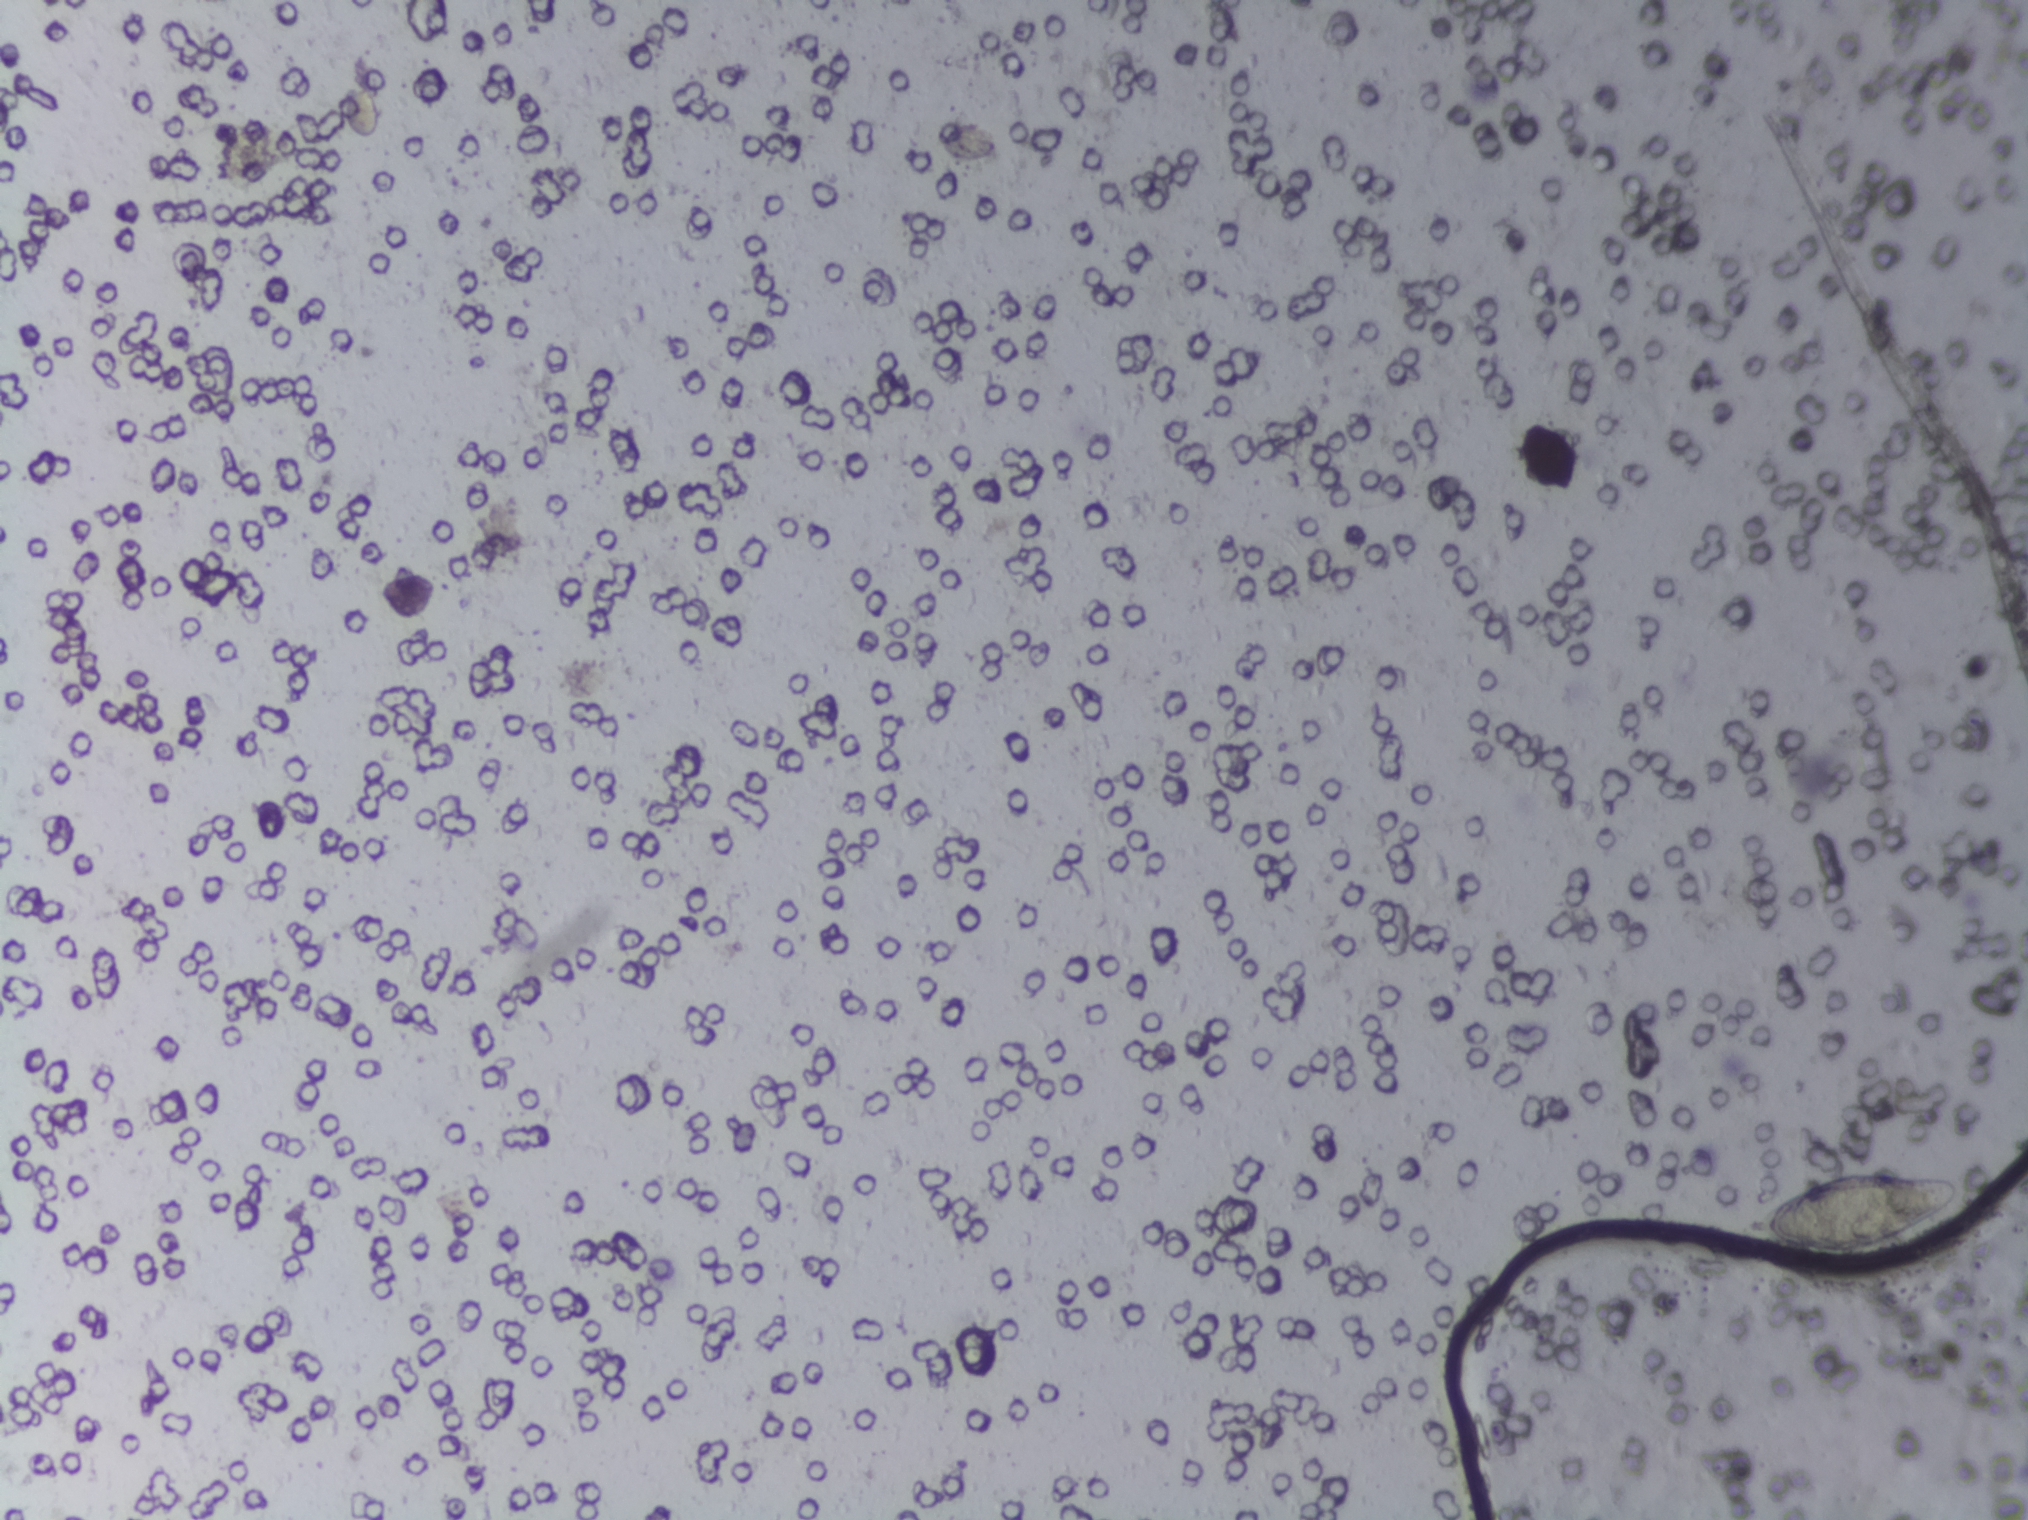
Microscope photograph (4× objective) of a membrane that a urine sample was filtered through. The field of view is about 1.5 mm × 1.1 mm.
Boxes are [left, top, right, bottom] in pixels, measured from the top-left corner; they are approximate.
Schistosoma eggs are outlined in the expert annotation at [1744, 1169, 1960, 1259]. An outlined area can hold more than one egg.